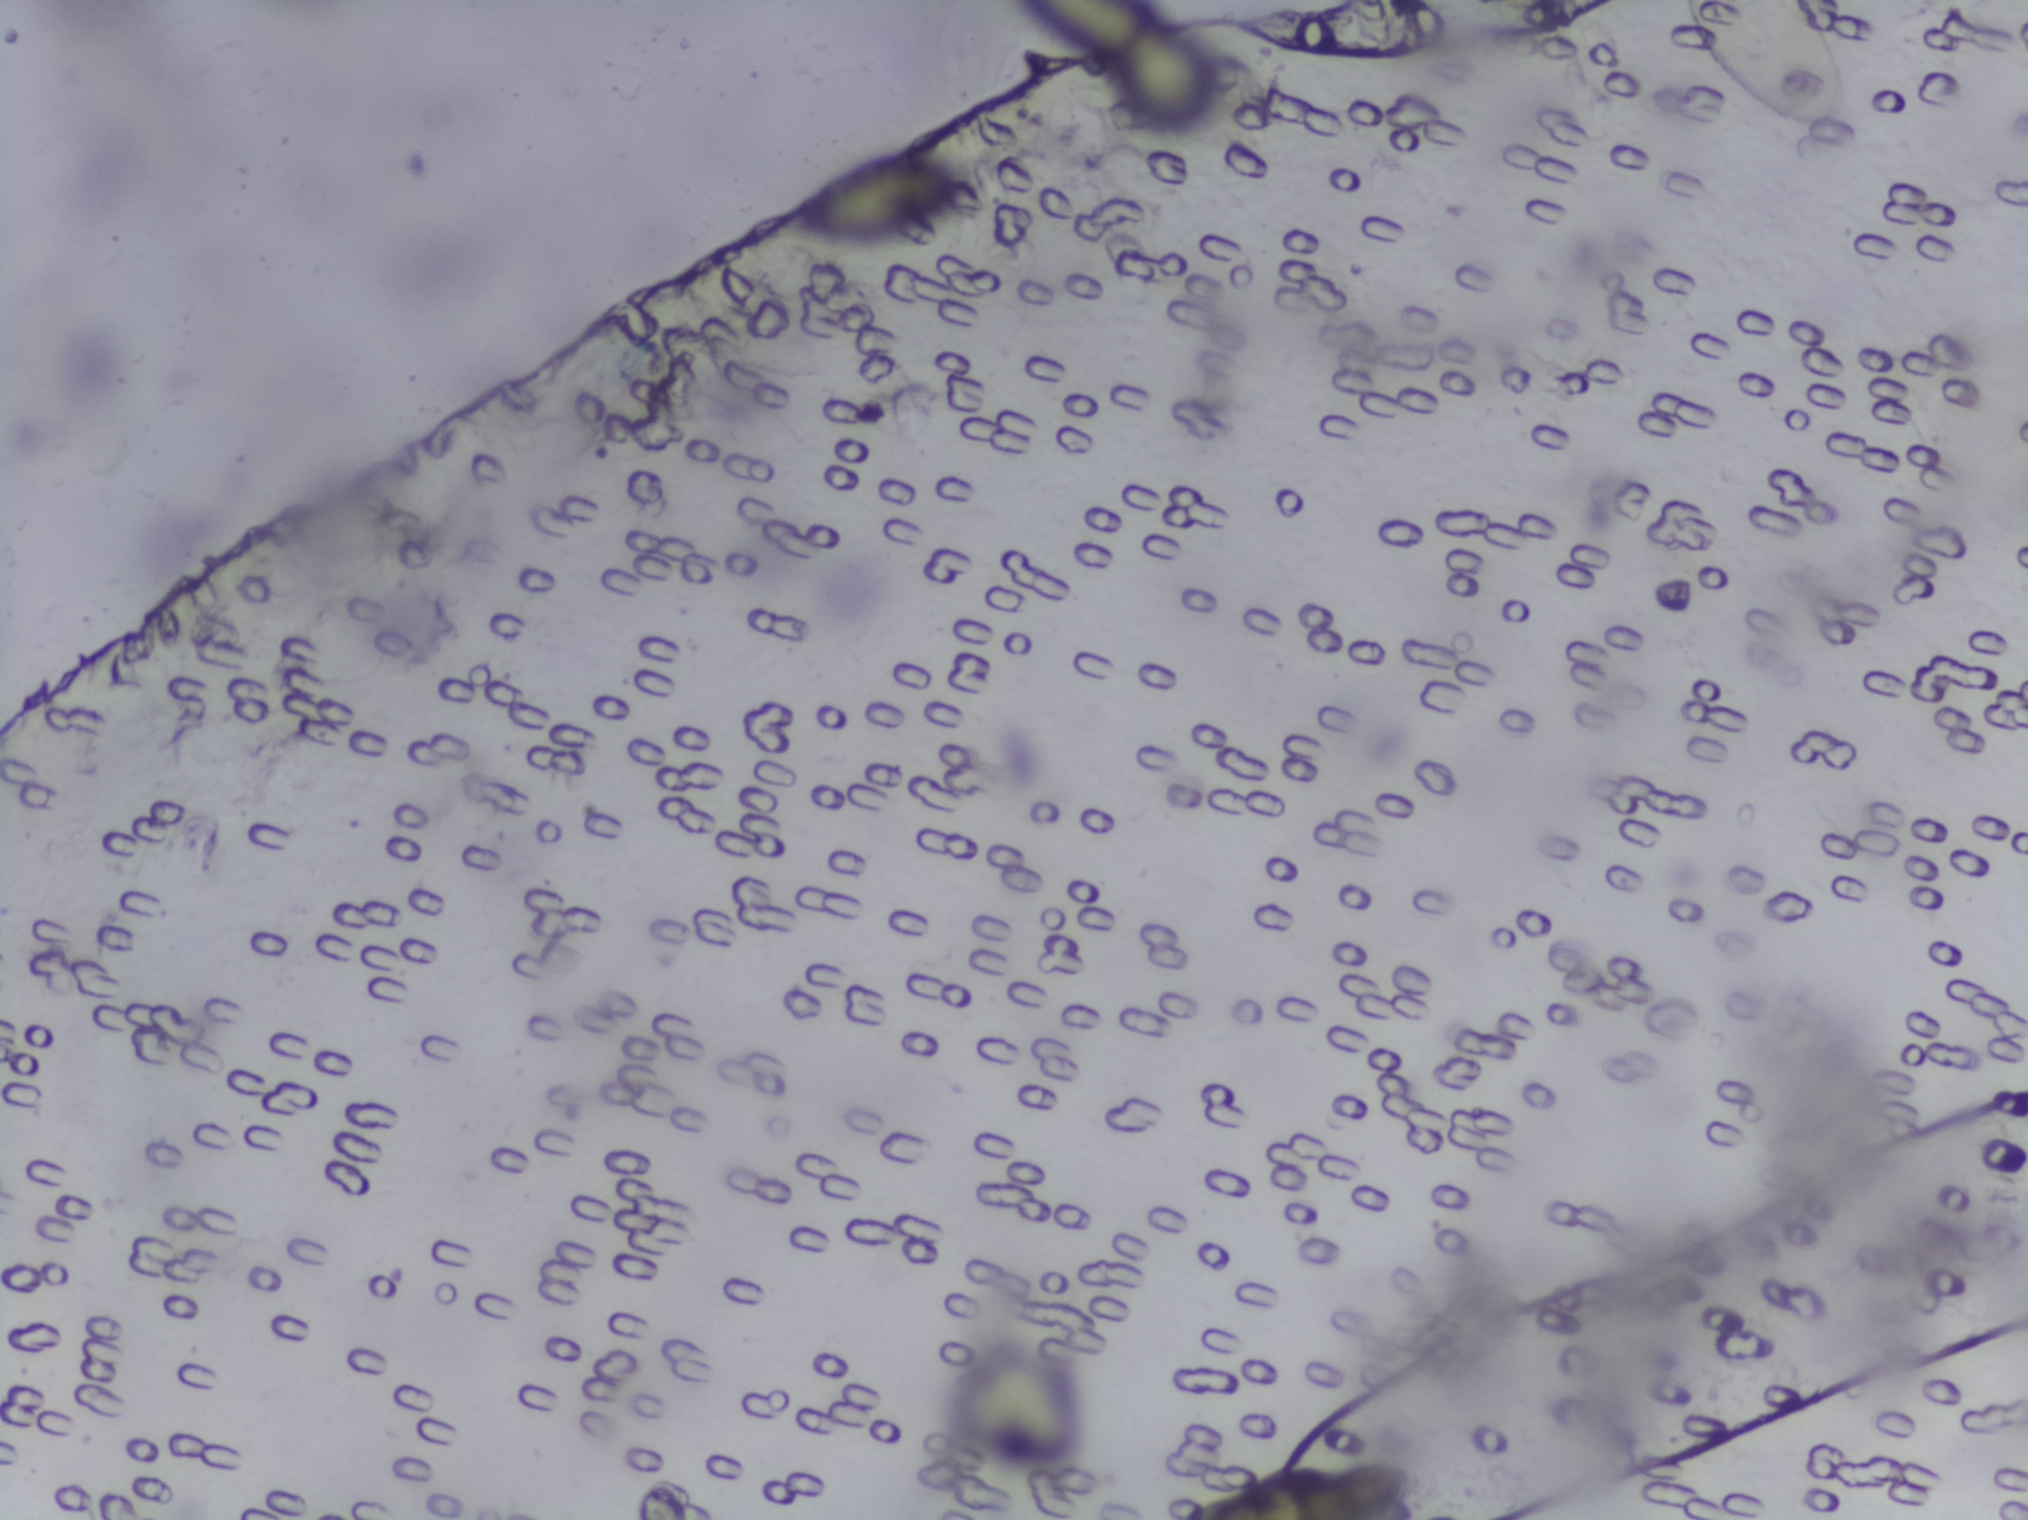
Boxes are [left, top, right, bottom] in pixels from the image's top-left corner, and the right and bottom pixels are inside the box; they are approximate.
{"schistosoma_egg_areas_xyxy_px": [[788, 146, 969, 247], [1668, 0, 1860, 130]]} Area 2 reaches the top edge of the frame.
About 0.9% of the image's pixels are marked (the marked pixels themselves, not the boxes around them). A single outlined area may contain several eggs.
Urine filtration membrane under a 4× objective, photographed by an automated digital microscope. The field of view is about 1.5 mm × 1.1 mm.